Urine filter membrane photographed through a 4× microscope objective. Field of view: about 1.5 mm wide and 1.1 mm high.
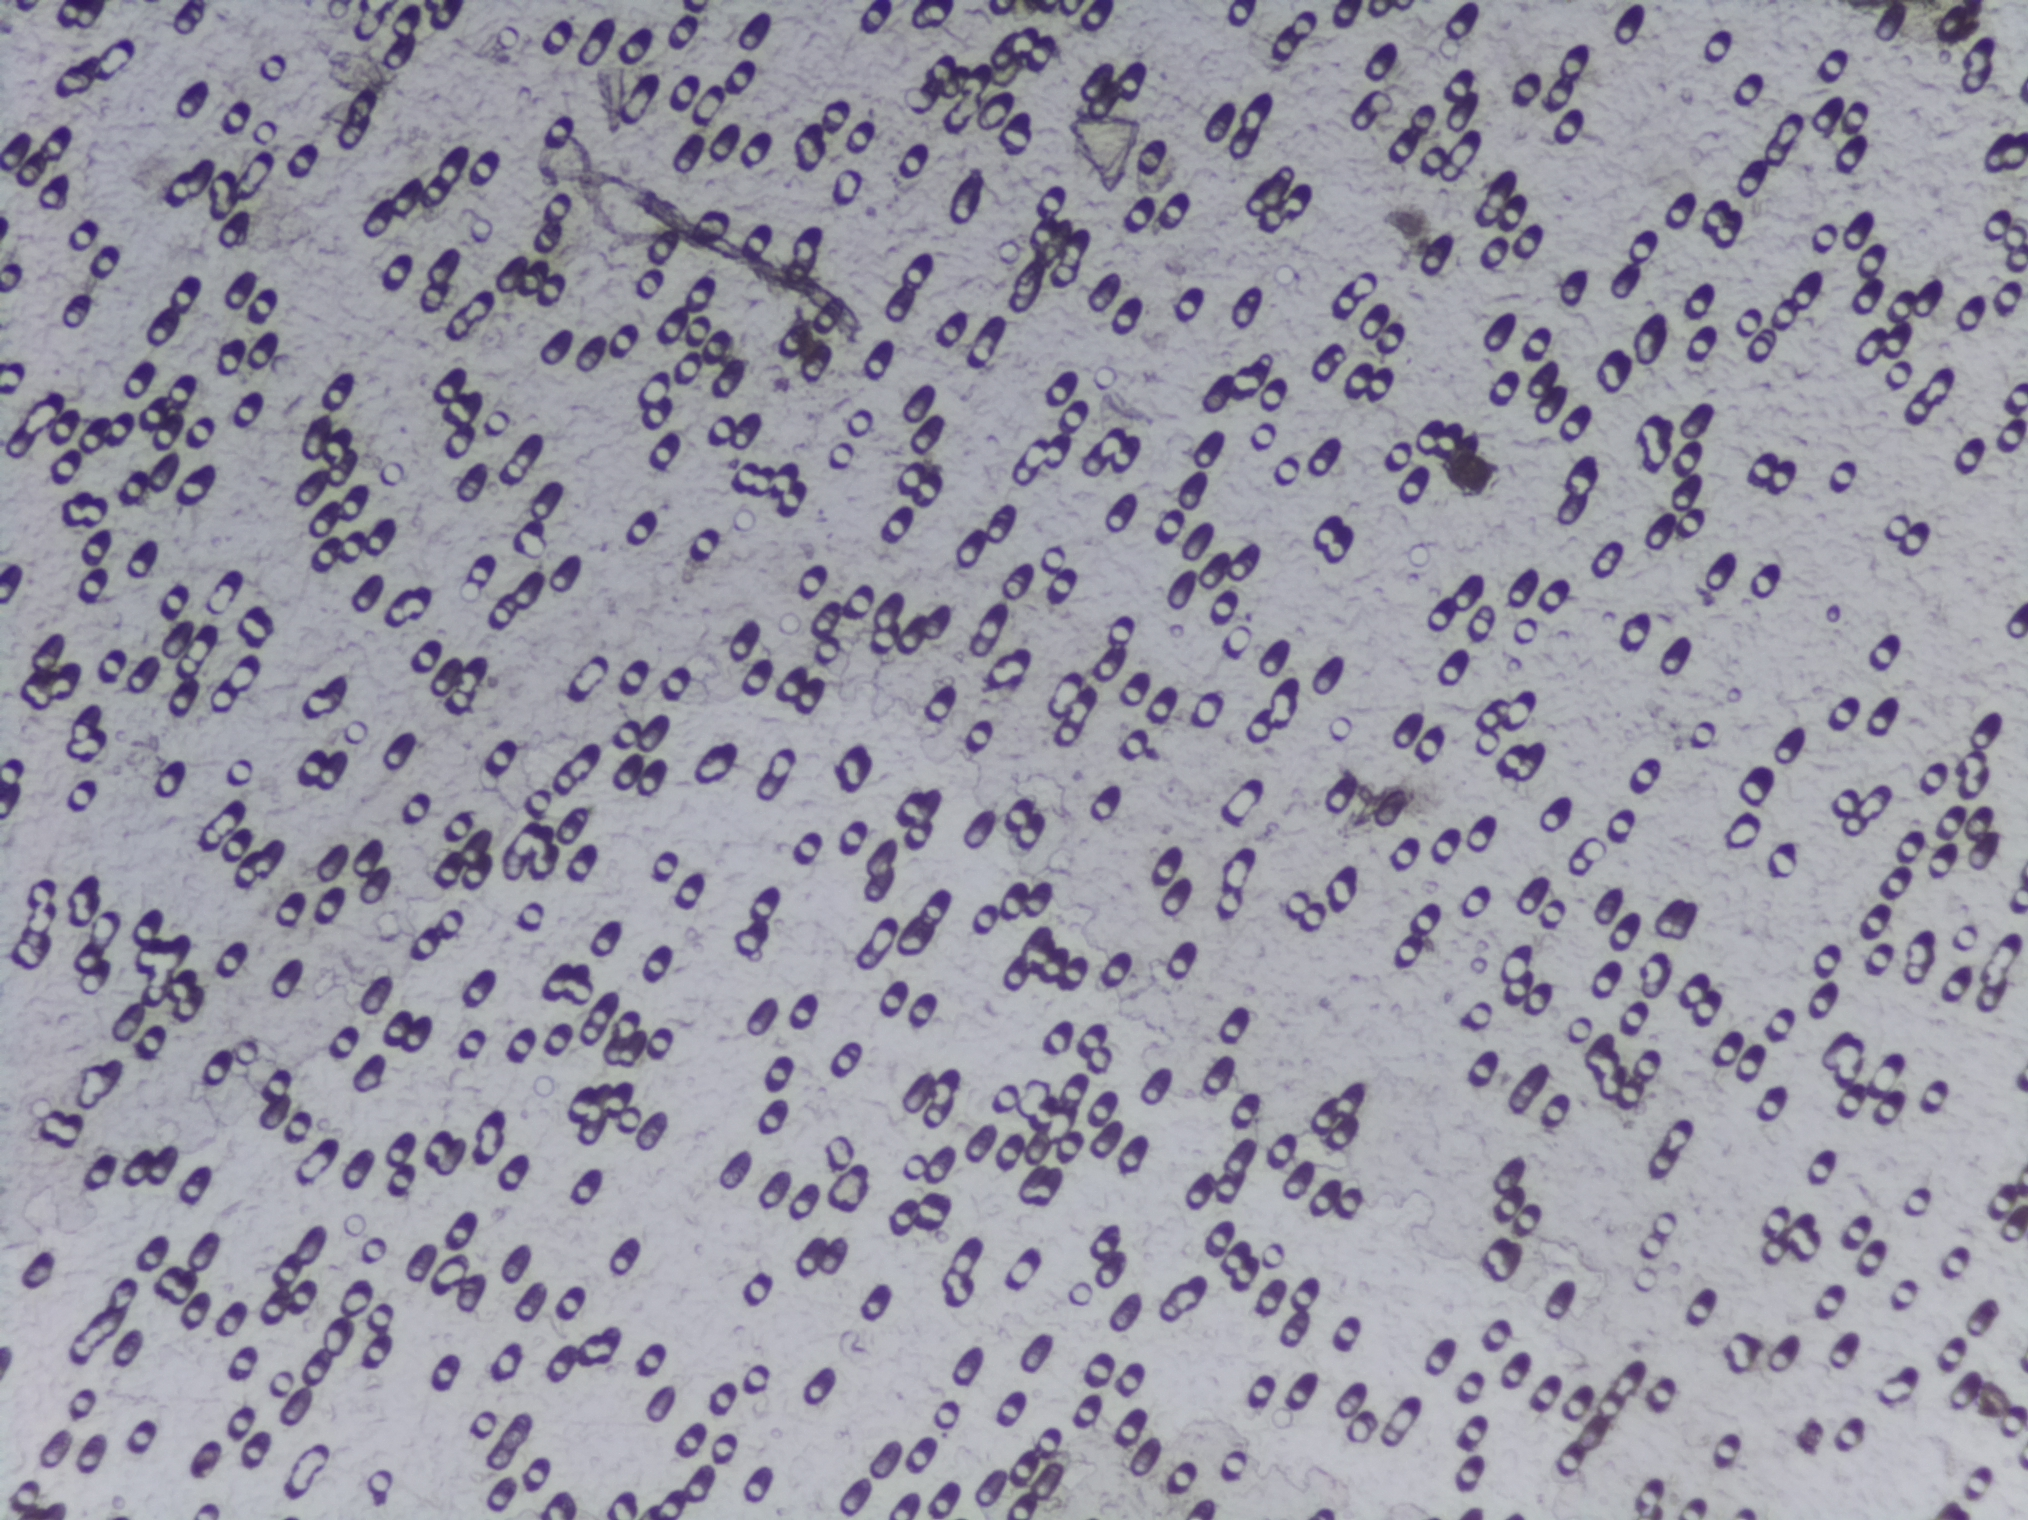
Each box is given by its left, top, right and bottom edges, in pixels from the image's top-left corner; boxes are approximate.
No Schistosoma egg is outlined in this image's expert annotation.